Photograph from an automated digital microscope: urine filter membrane, 4× objective.
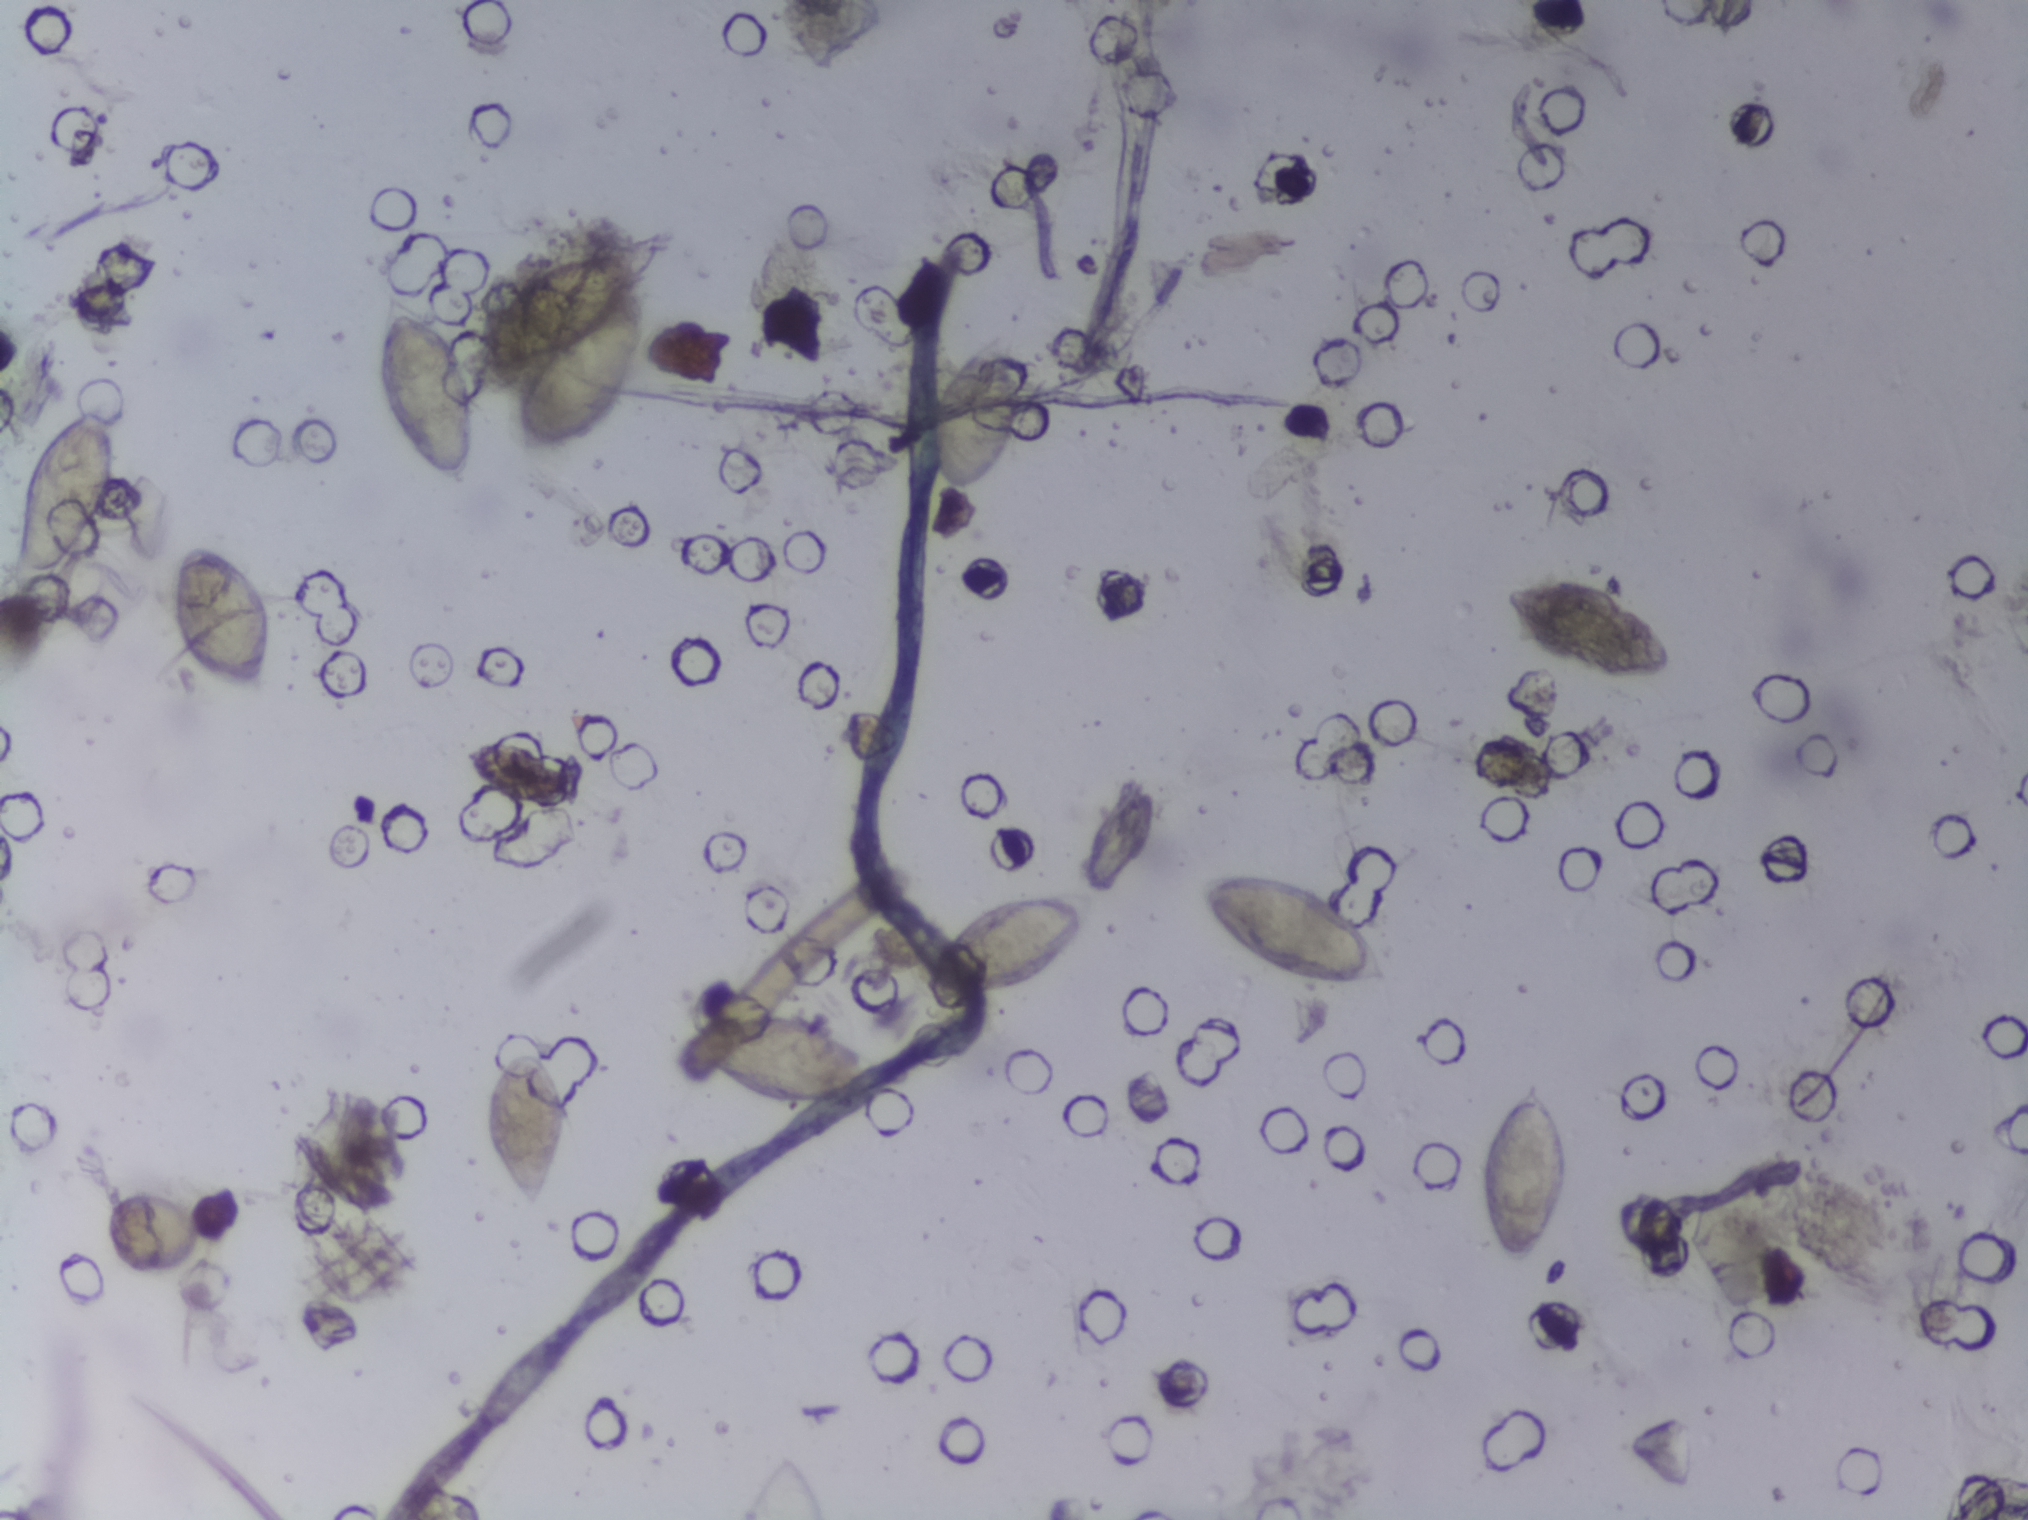
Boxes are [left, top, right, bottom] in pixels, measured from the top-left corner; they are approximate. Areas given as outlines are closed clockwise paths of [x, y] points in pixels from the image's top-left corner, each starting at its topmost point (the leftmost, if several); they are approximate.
Schistosoma eggs, outlined areas: box [11, 398, 115, 589]; box [171, 544, 268, 698]; box [372, 288, 472, 486]; box [466, 743, 572, 809]; box [471, 249, 648, 456]; box [476, 1042, 568, 1211]; box [674, 1009, 894, 1104]; box [737, 1455, 822, 1519] (reaching the bottom edge of the frame); box [923, 333, 1024, 495]; outline [1145, 790], [1158, 792], [1159, 823], [1134, 872], [1115, 891], [1095, 895], [1098, 921], [1075, 957], [1012, 988], [924, 985], [931, 960], [988, 901], [1087, 892], [1082, 858], [1092, 838], [1116, 806]; box [1197, 872, 1392, 986]; box [1477, 1071, 1567, 1269]; box [1495, 576, 1674, 684]. Marked pixels, not the boxes and the outline around them: about 5.5% of the image. Eggs that touch can end up inside the same outlined area.